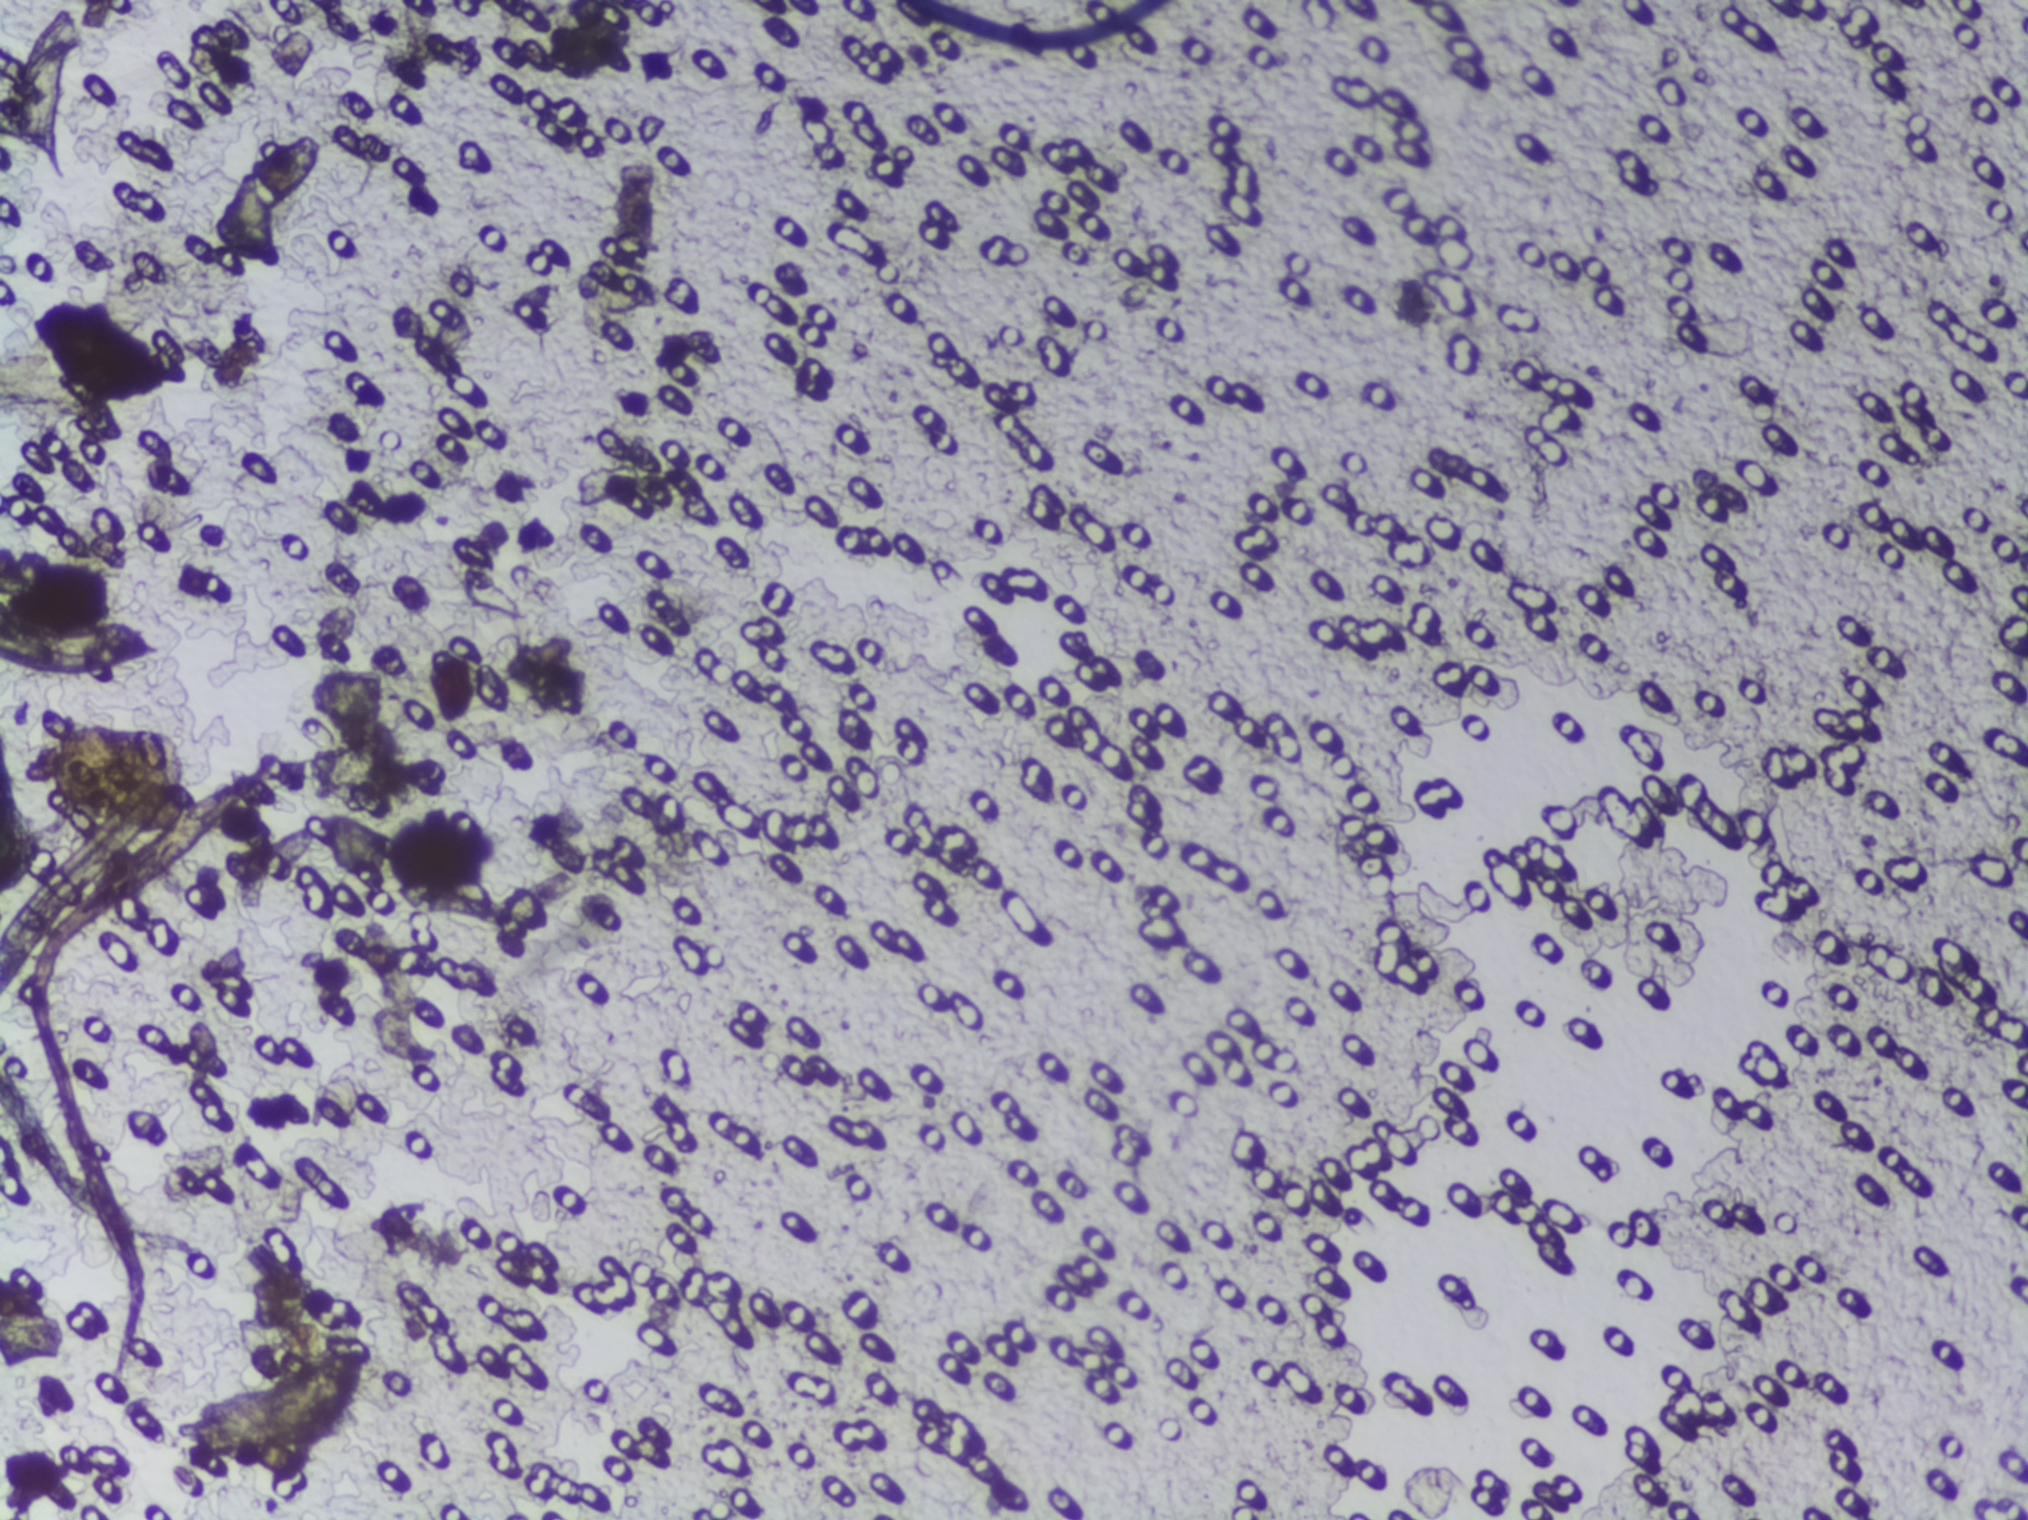
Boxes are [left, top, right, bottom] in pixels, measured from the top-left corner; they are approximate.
Schistosoma eggs are outlined in one area of this image: [0, 589, 156, 678] (reaching the left edge of the frame). Marked pixels, not the box around them: about 0.3% of the image. Eggs that touch can end up inside the same outlined area.
Urine filtration membrane under a 4× objective, photographed by an automated digital microscope. The field of view is about 1.5 mm × 1.1 mm.